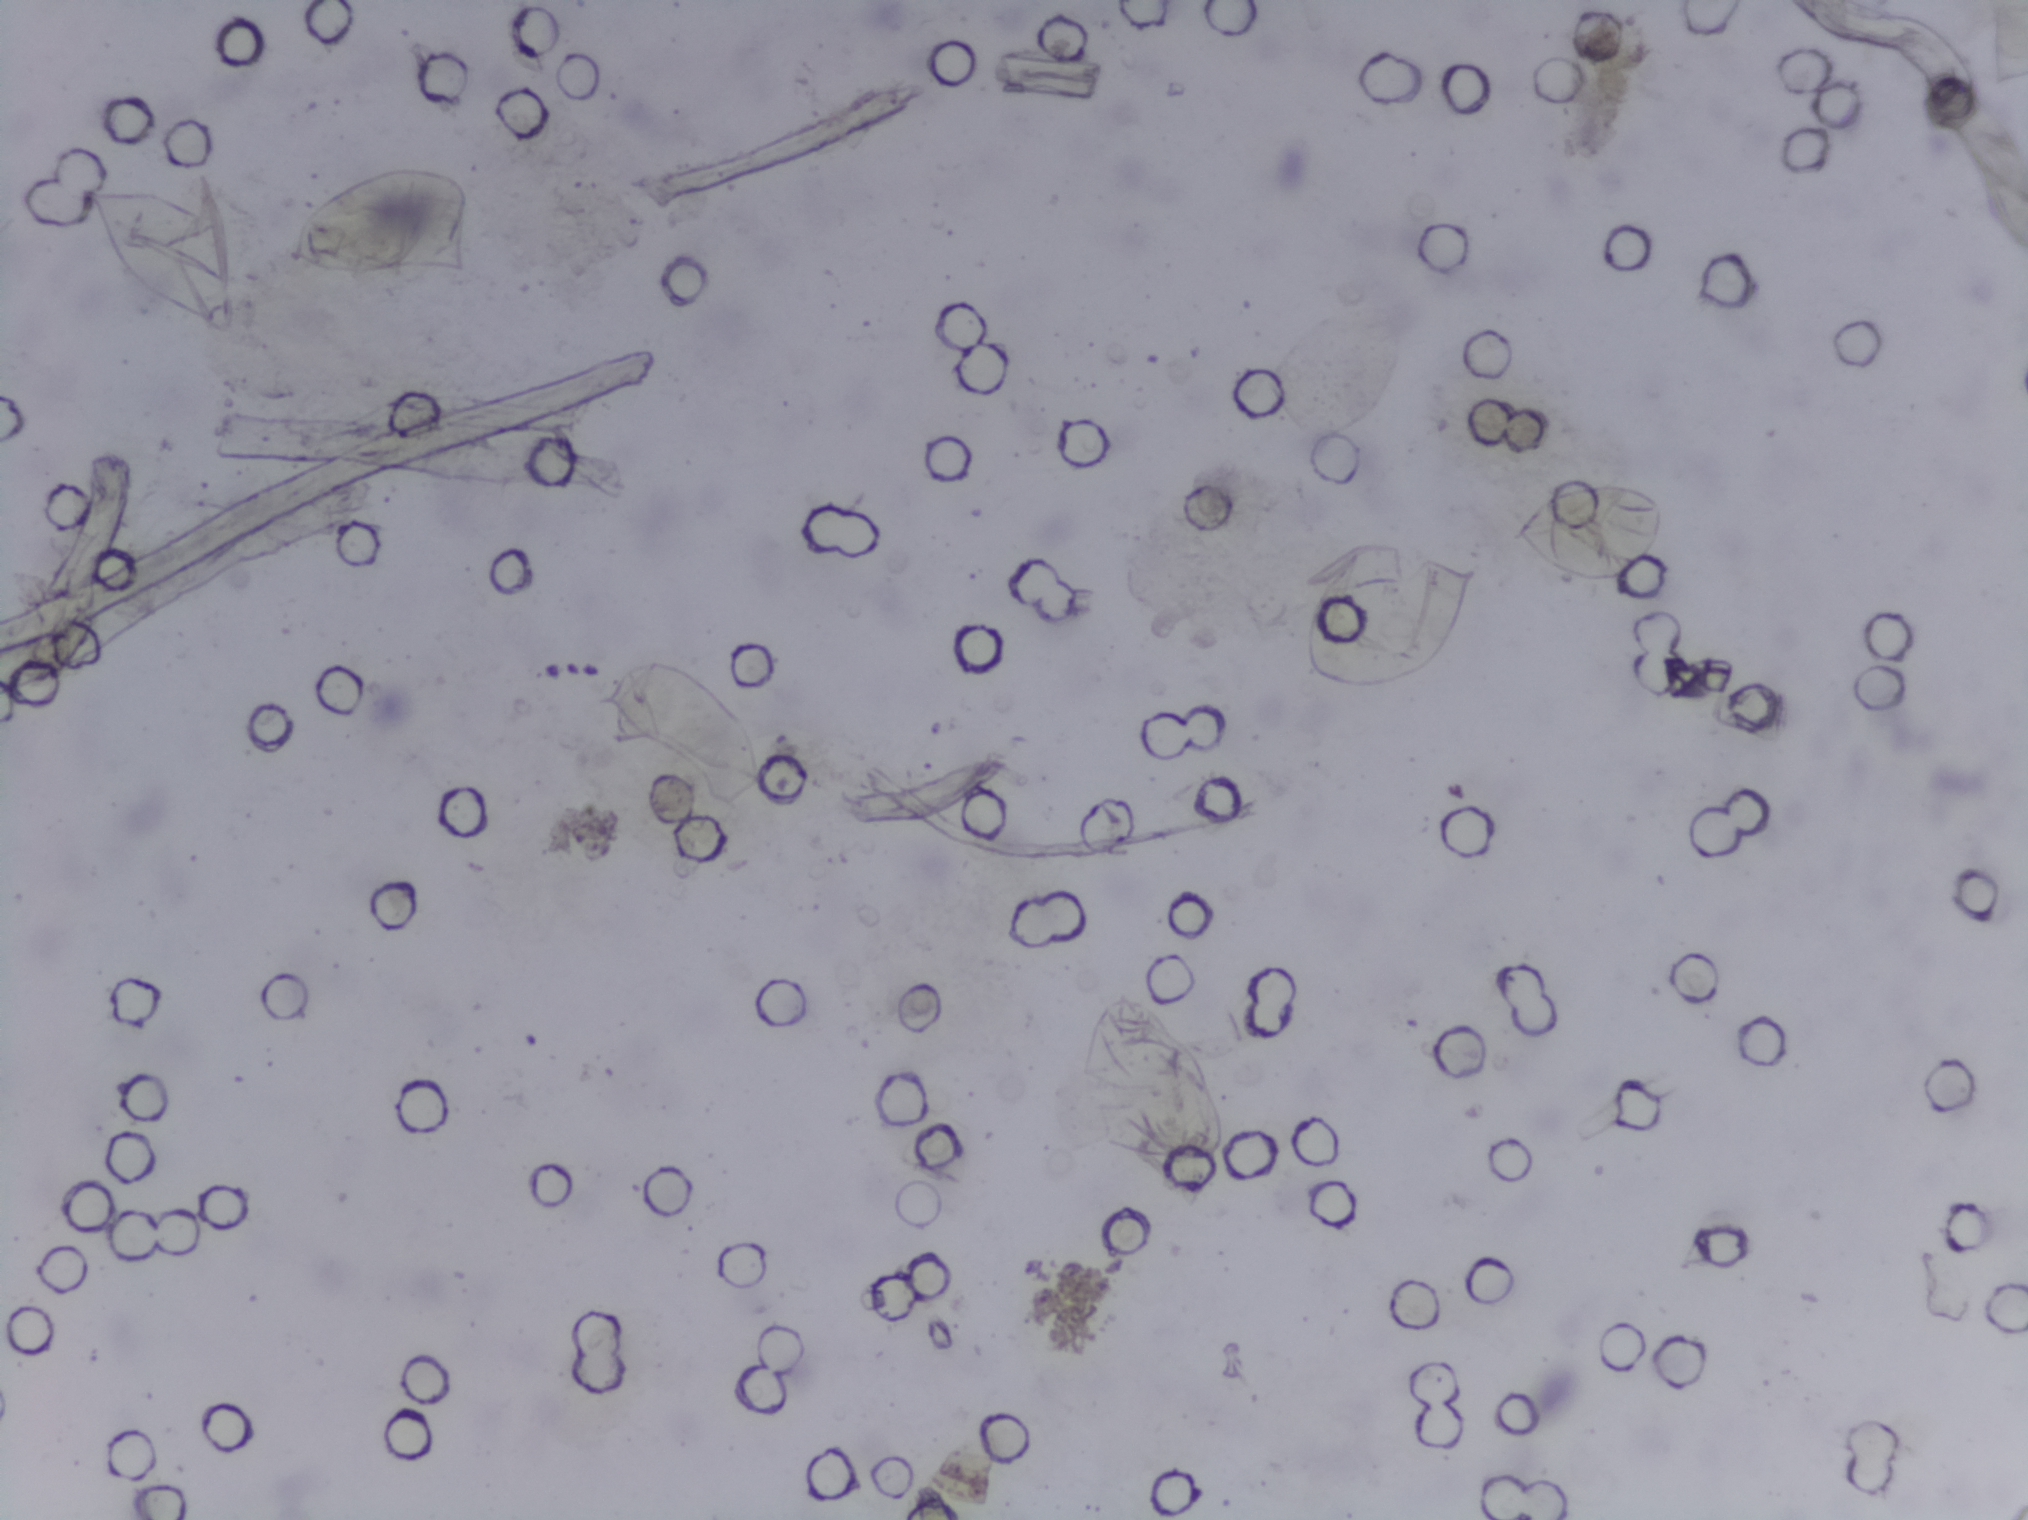
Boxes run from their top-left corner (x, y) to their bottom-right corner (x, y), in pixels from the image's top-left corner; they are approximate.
Findings: five areas outlined as Schistosoma eggs. Locations: (281, 166) to (484, 282); (584, 651) to (780, 801); (1071, 993) to (1231, 1205); (1282, 540) to (1486, 701); (1505, 475) to (1669, 593). Eggs that touch can end up inside the same outlined area.
Urine filter membrane photographed through a 4× microscope objective. The field of view is about 1.5 mm × 1.1 mm.